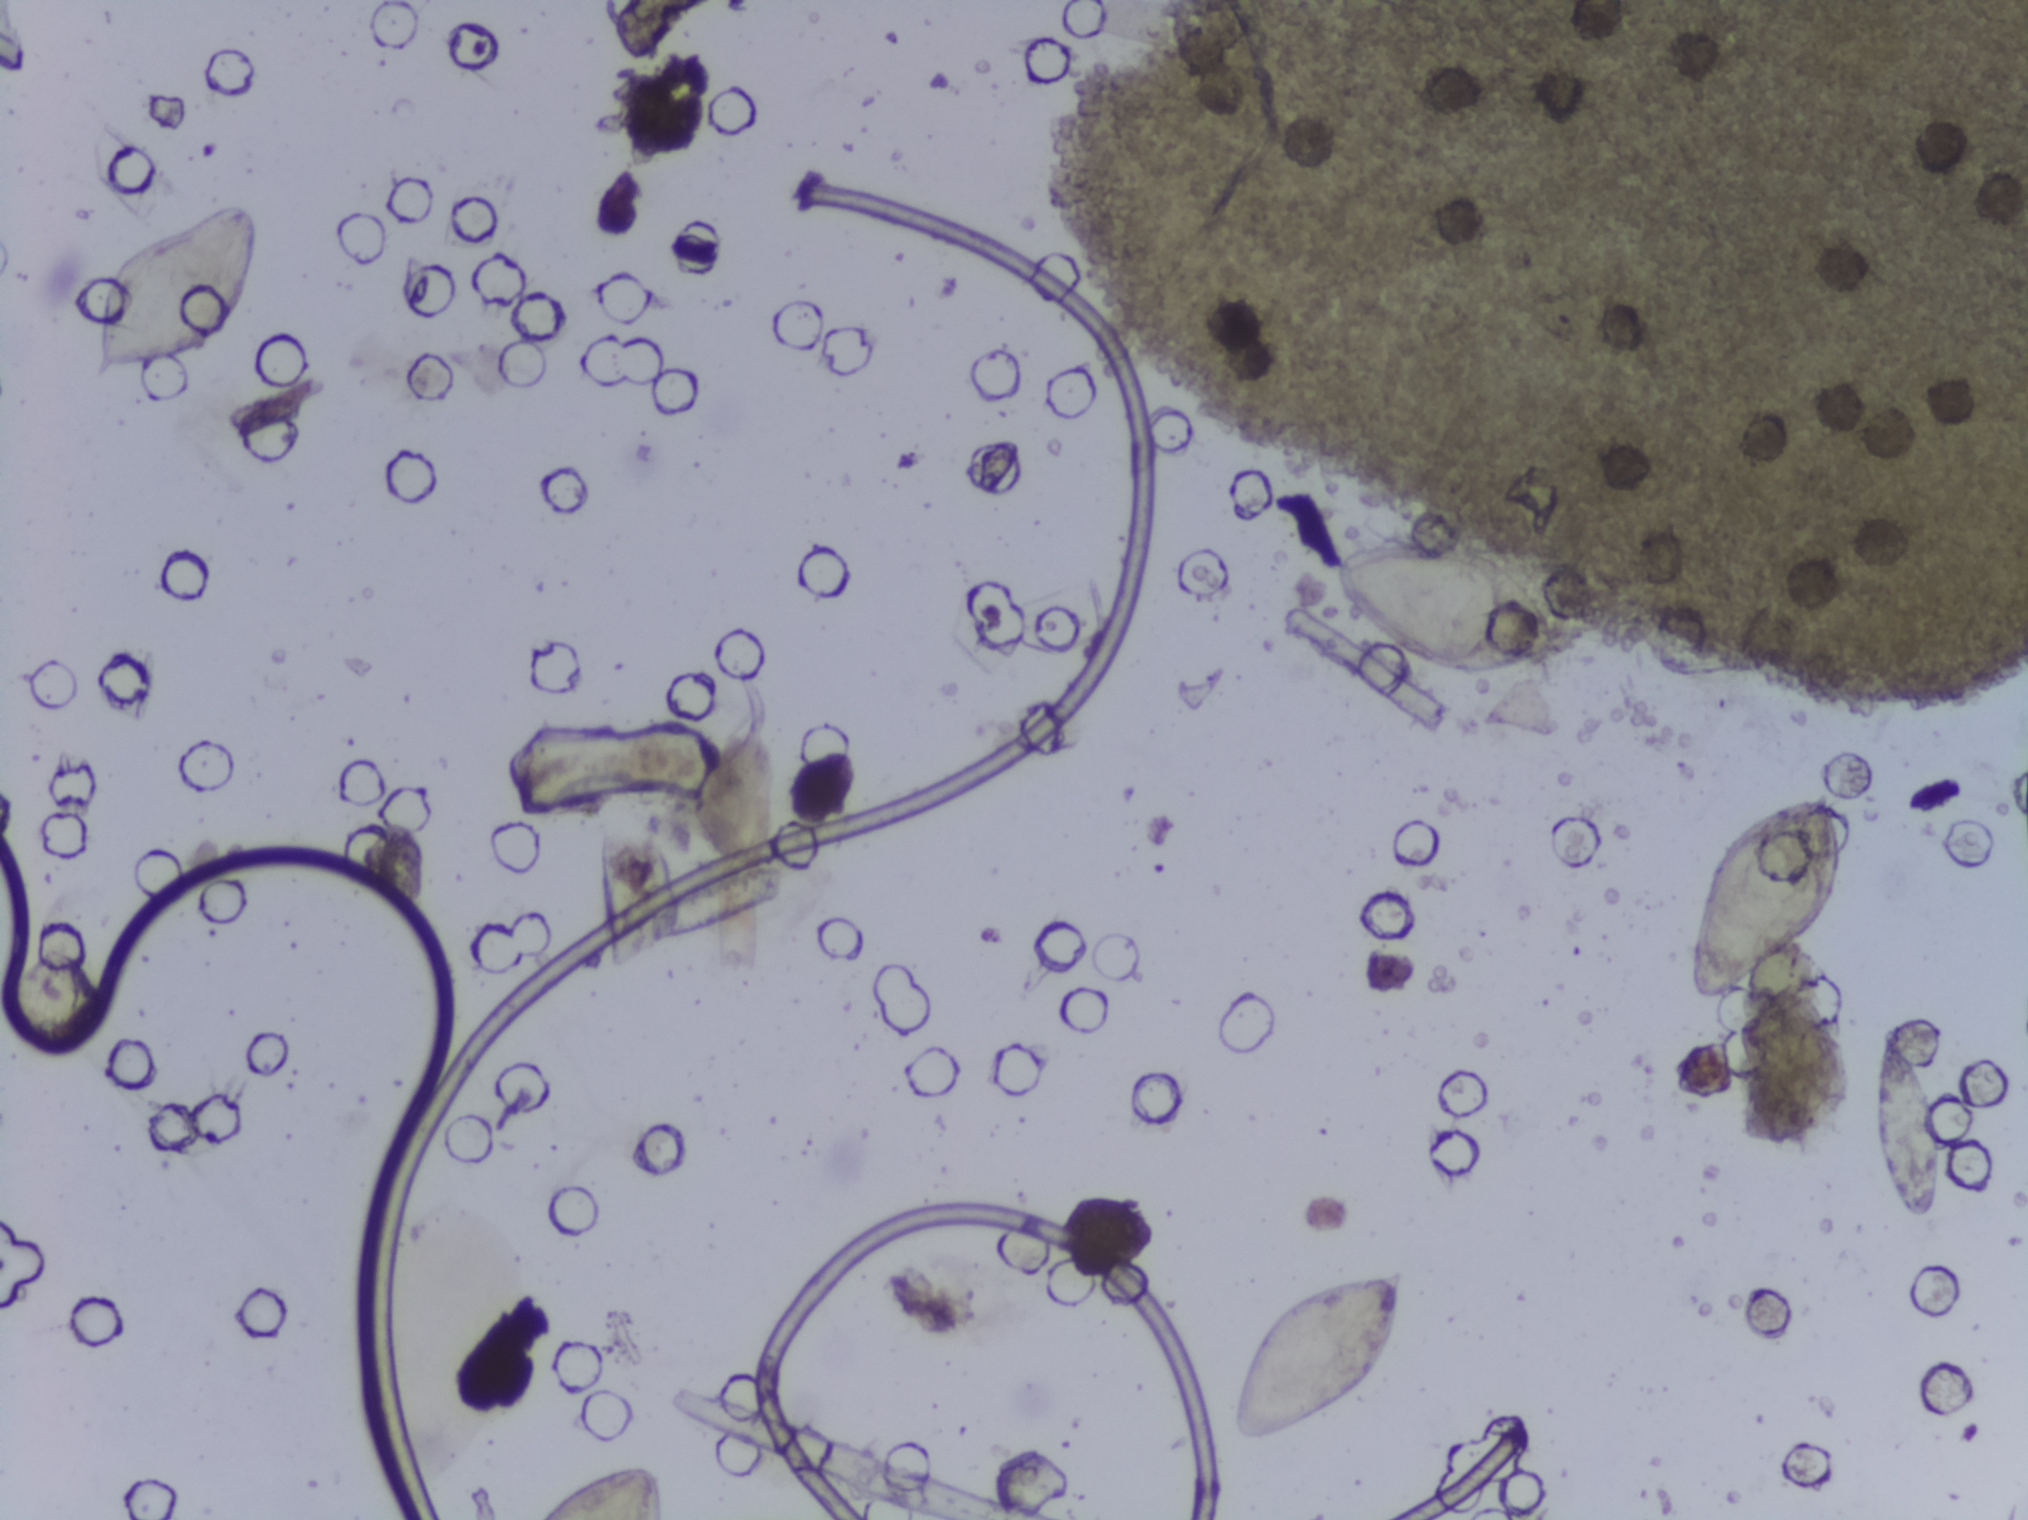
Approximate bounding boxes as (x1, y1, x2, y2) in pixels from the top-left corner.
Six areas of this image are outlined as Schistosoma eggs, from left to right: (84, 196, 263, 385); (541, 1463, 669, 1519) (reaching the bottom edge of the frame); (1224, 1267, 1408, 1446); (1332, 538, 1566, 675); (1684, 786, 1848, 1008); (1873, 1023, 1943, 1222). Eggs that touch can end up inside the same outlined area. Any one outlined egg may, rarely, be S. mansoni rather than S. haematobium.
Urine filtration membrane under a 4× objective, photographed by an automated digital microscope.